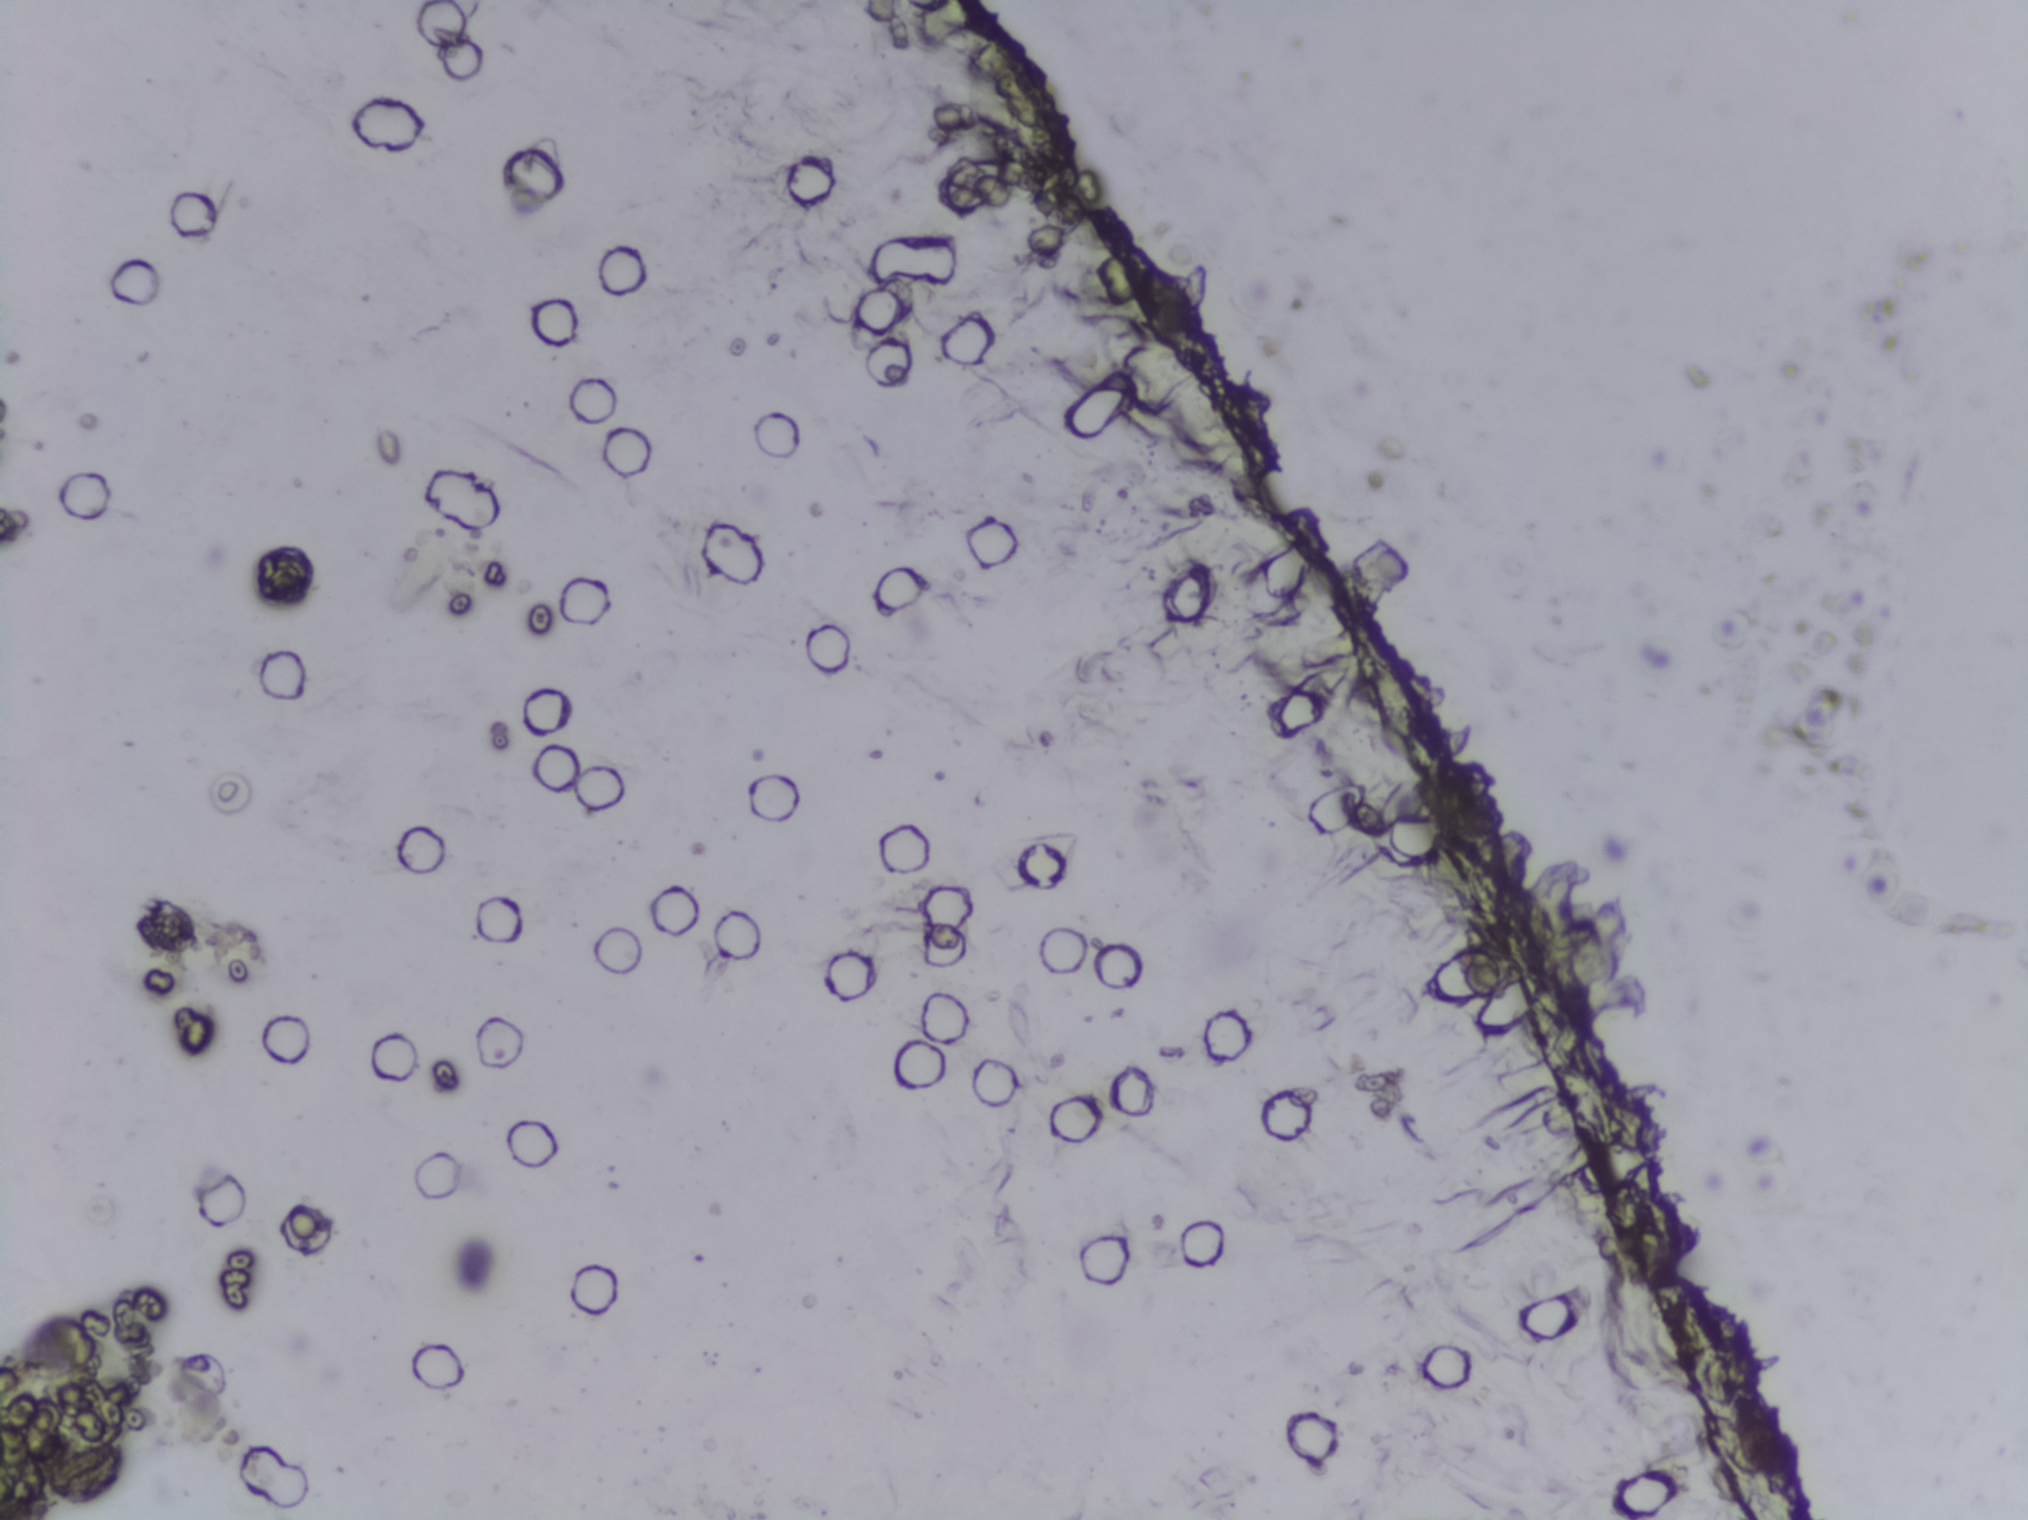
Urine filtration membrane under a 4× objective, photographed by an automated digital microscope.
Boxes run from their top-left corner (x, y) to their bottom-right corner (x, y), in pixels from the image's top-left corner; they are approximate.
No Schistosoma egg is outlined in this image's expert annotation.